Photograph from an automated digital microscope: urine filter membrane, 4× objective.
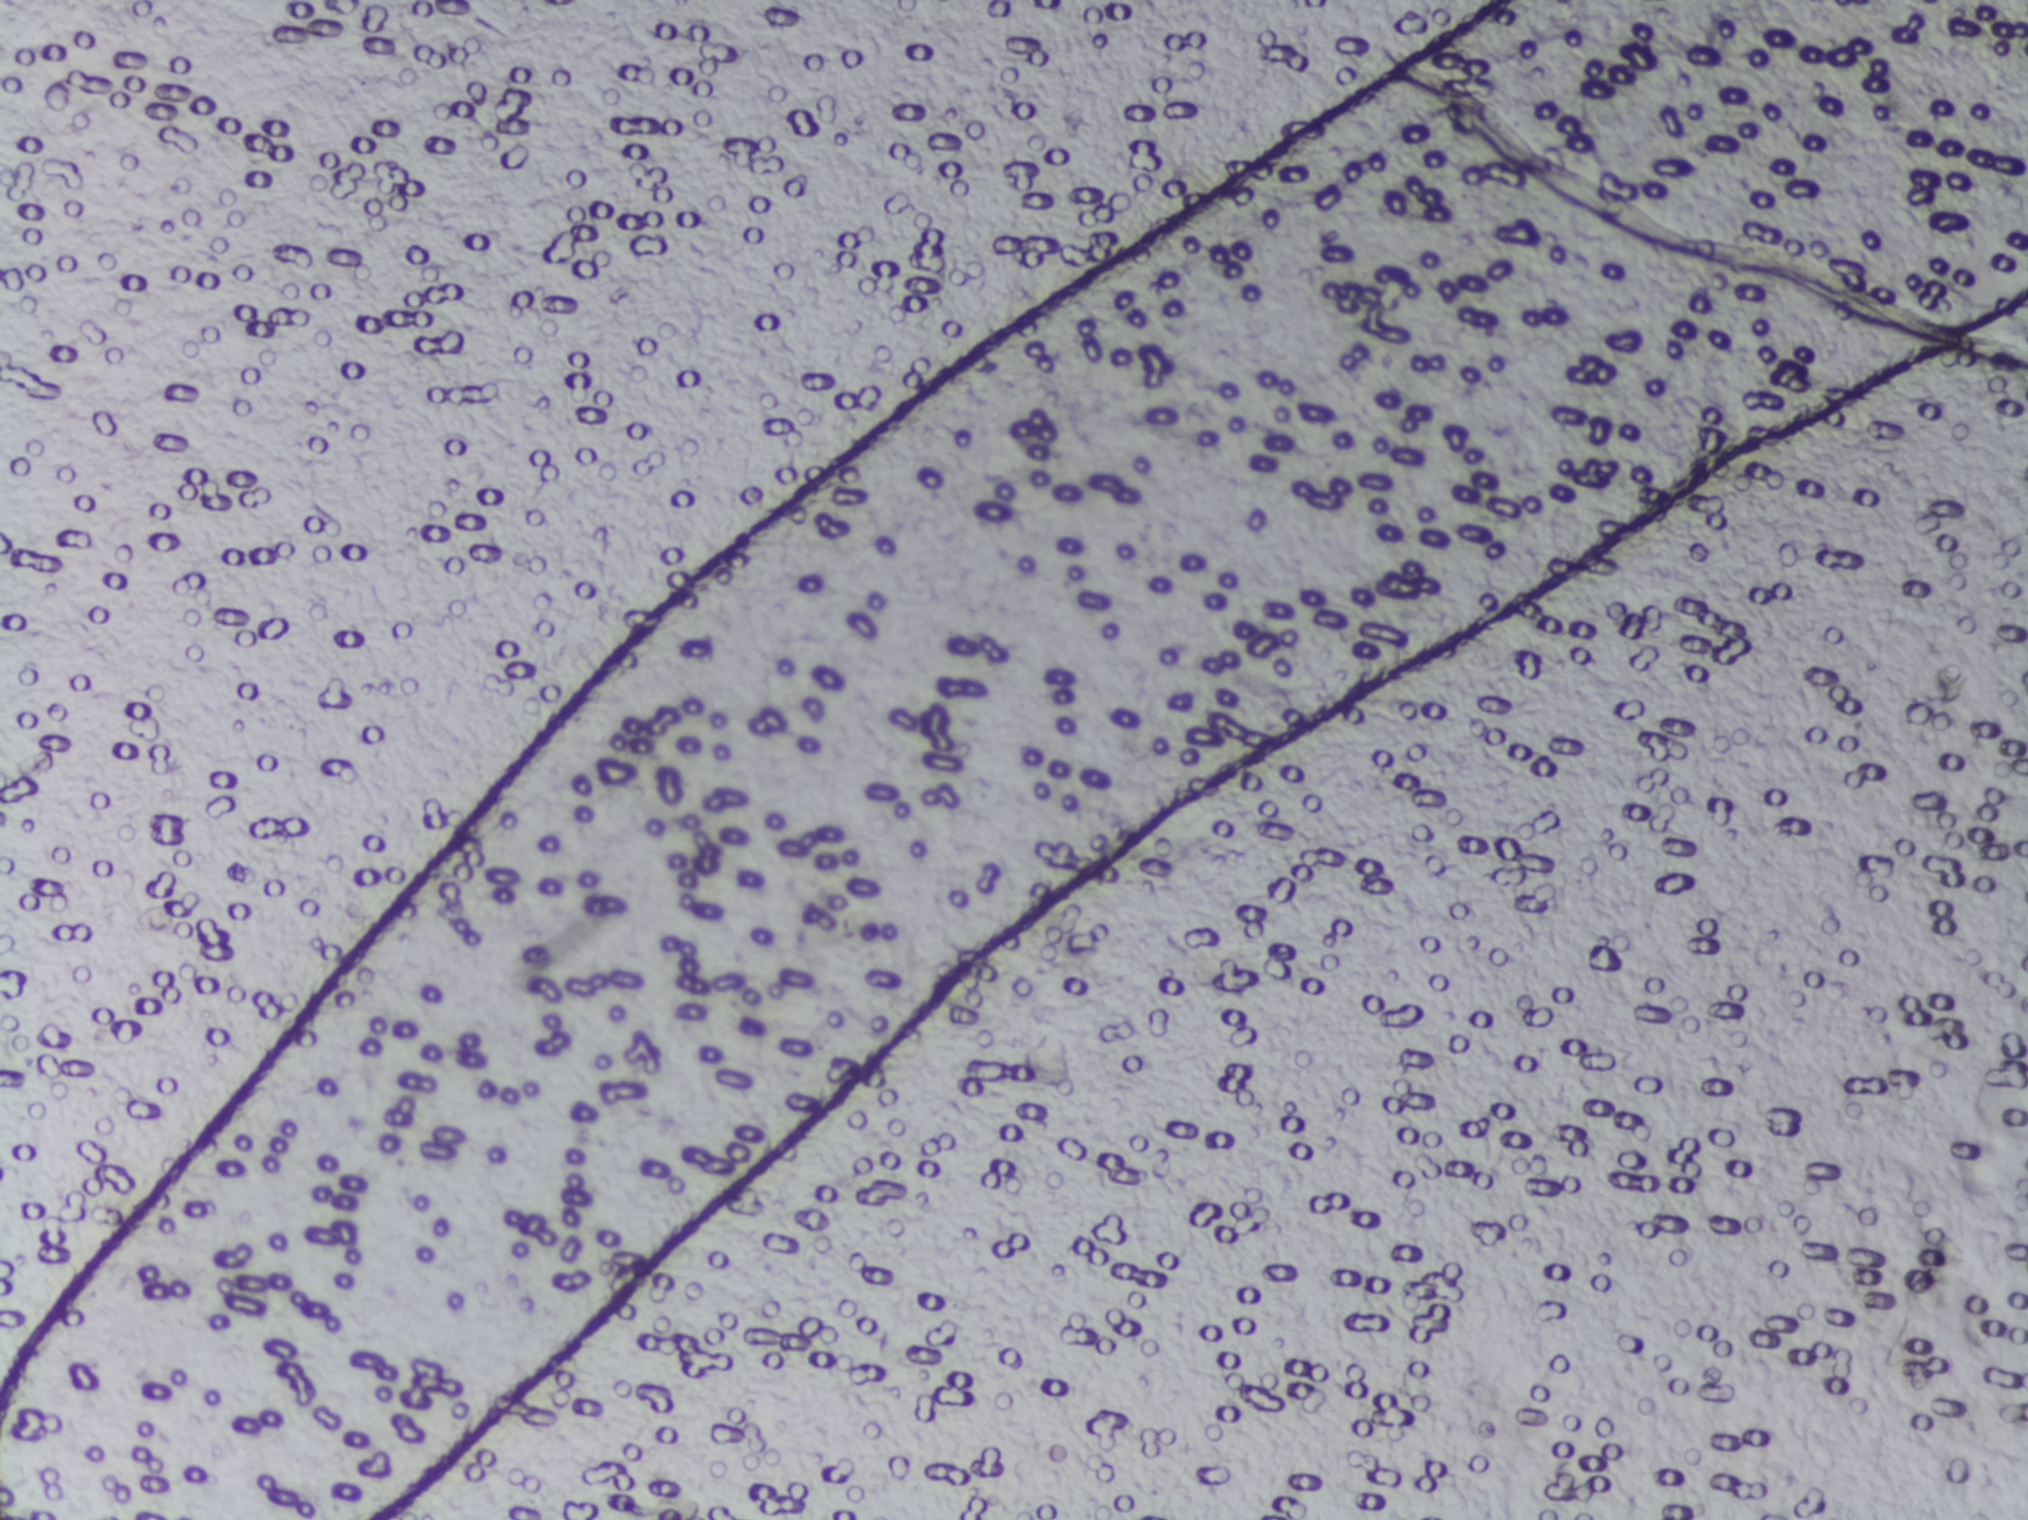
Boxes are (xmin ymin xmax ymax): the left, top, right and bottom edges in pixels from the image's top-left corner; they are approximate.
No Schistosoma egg is outlined in this image's expert annotation.